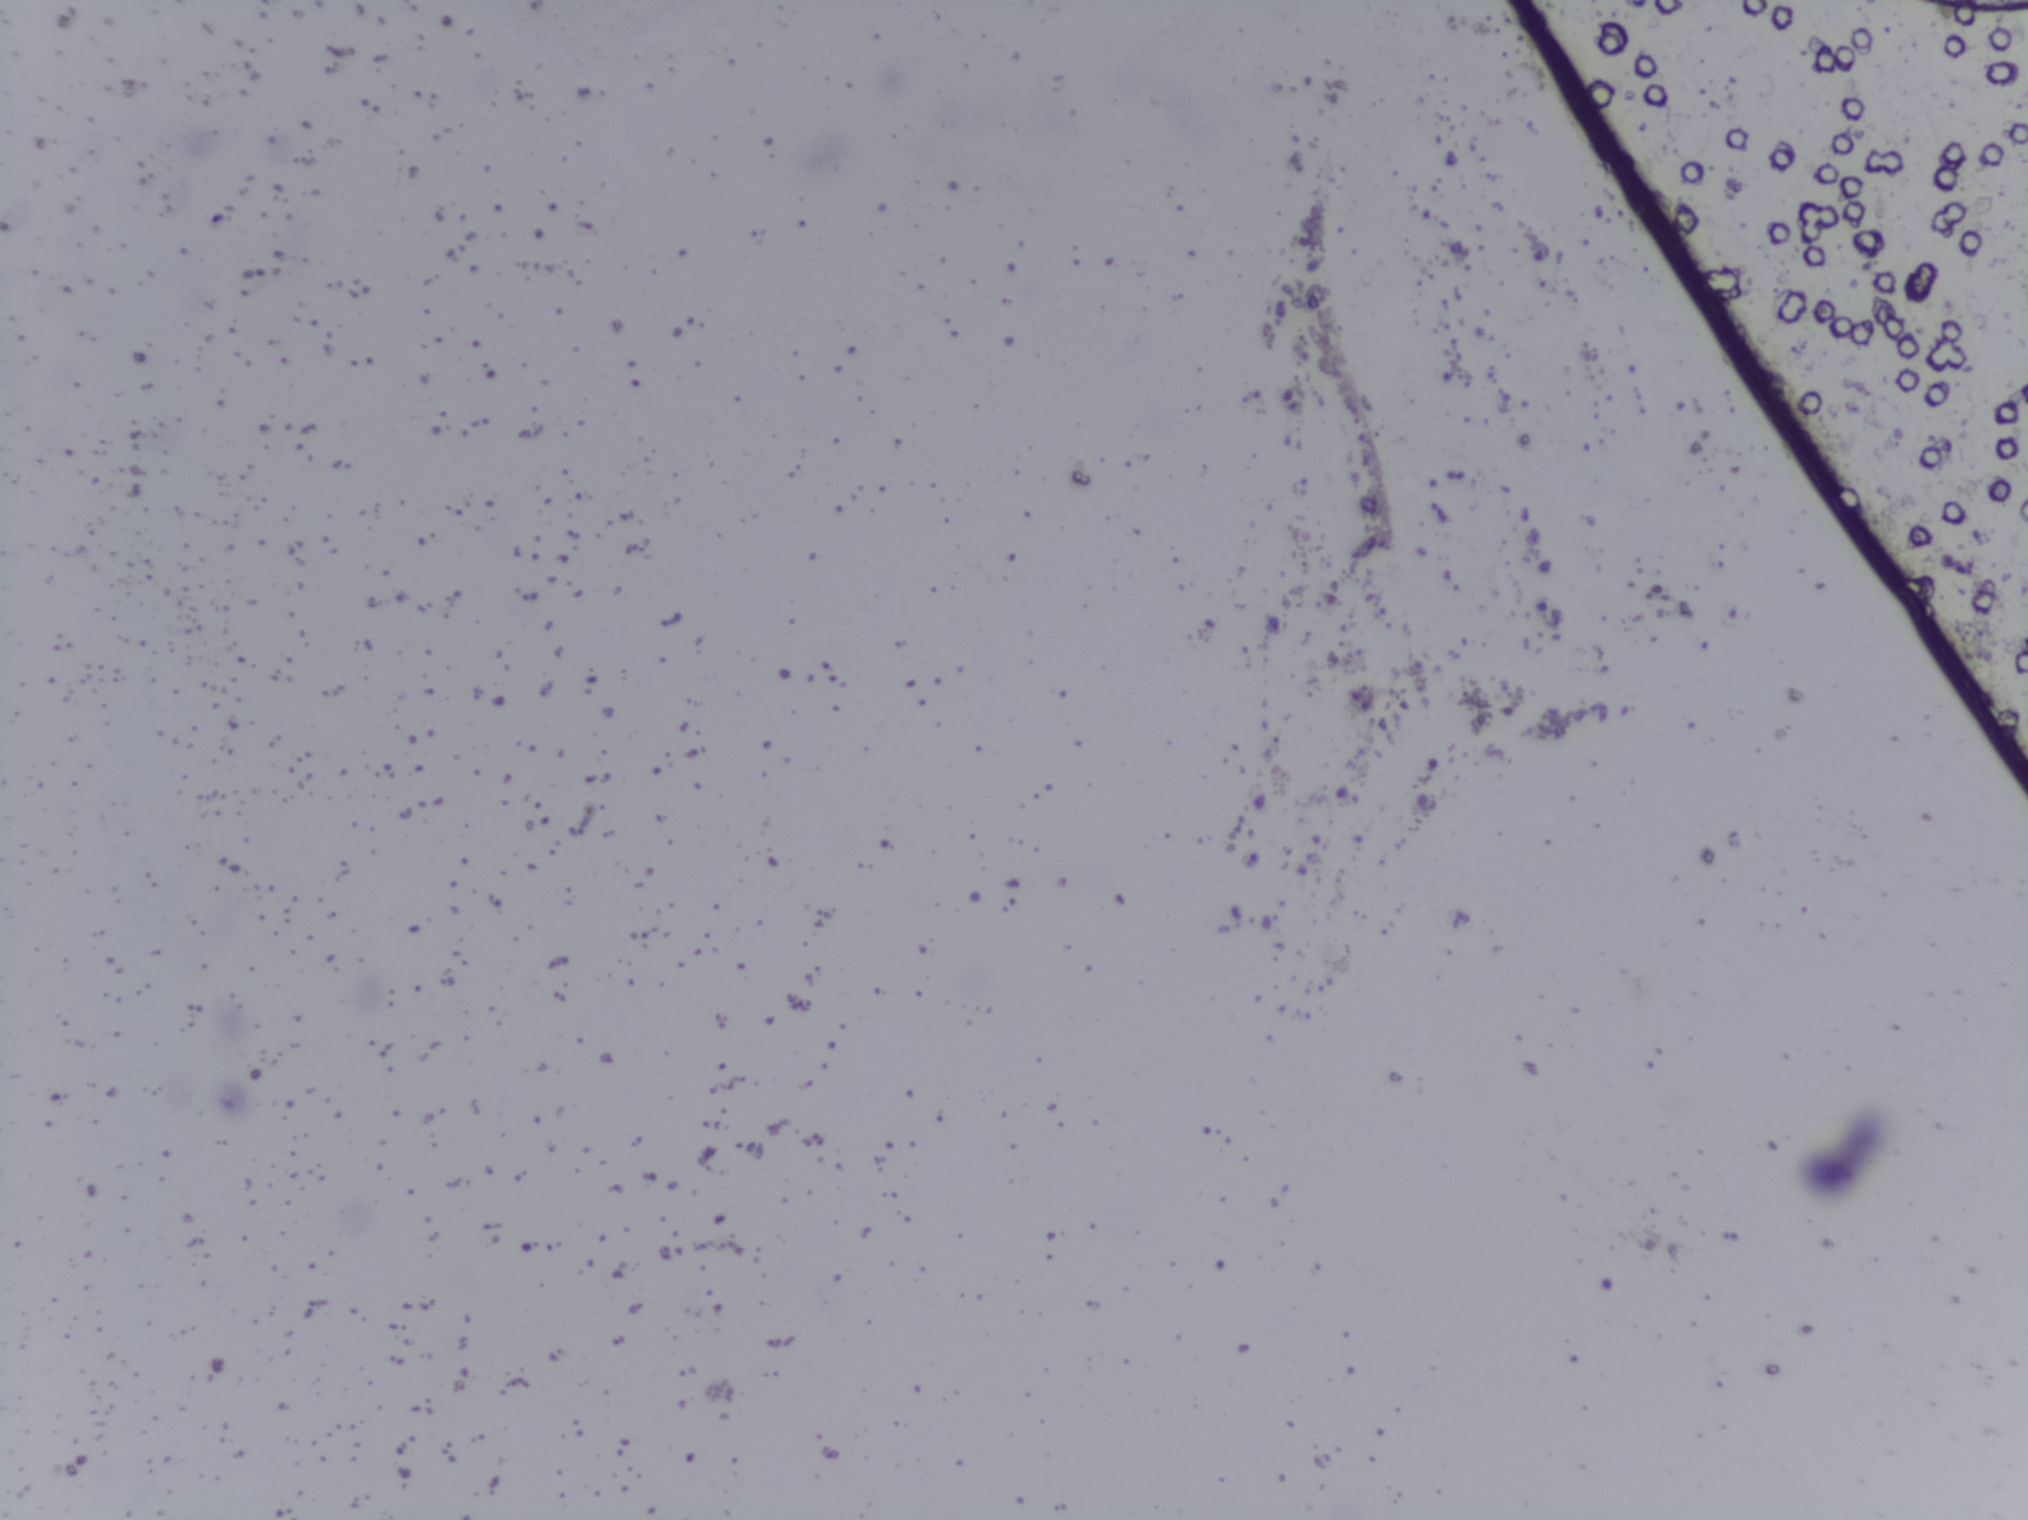
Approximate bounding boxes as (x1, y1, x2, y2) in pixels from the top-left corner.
No Schistosoma egg is outlined in this image's expert annotation.
Photomicrograph of a urine filtration membrane, 4× objective. Field of view: about 1.5 mm wide and 1.1 mm high.